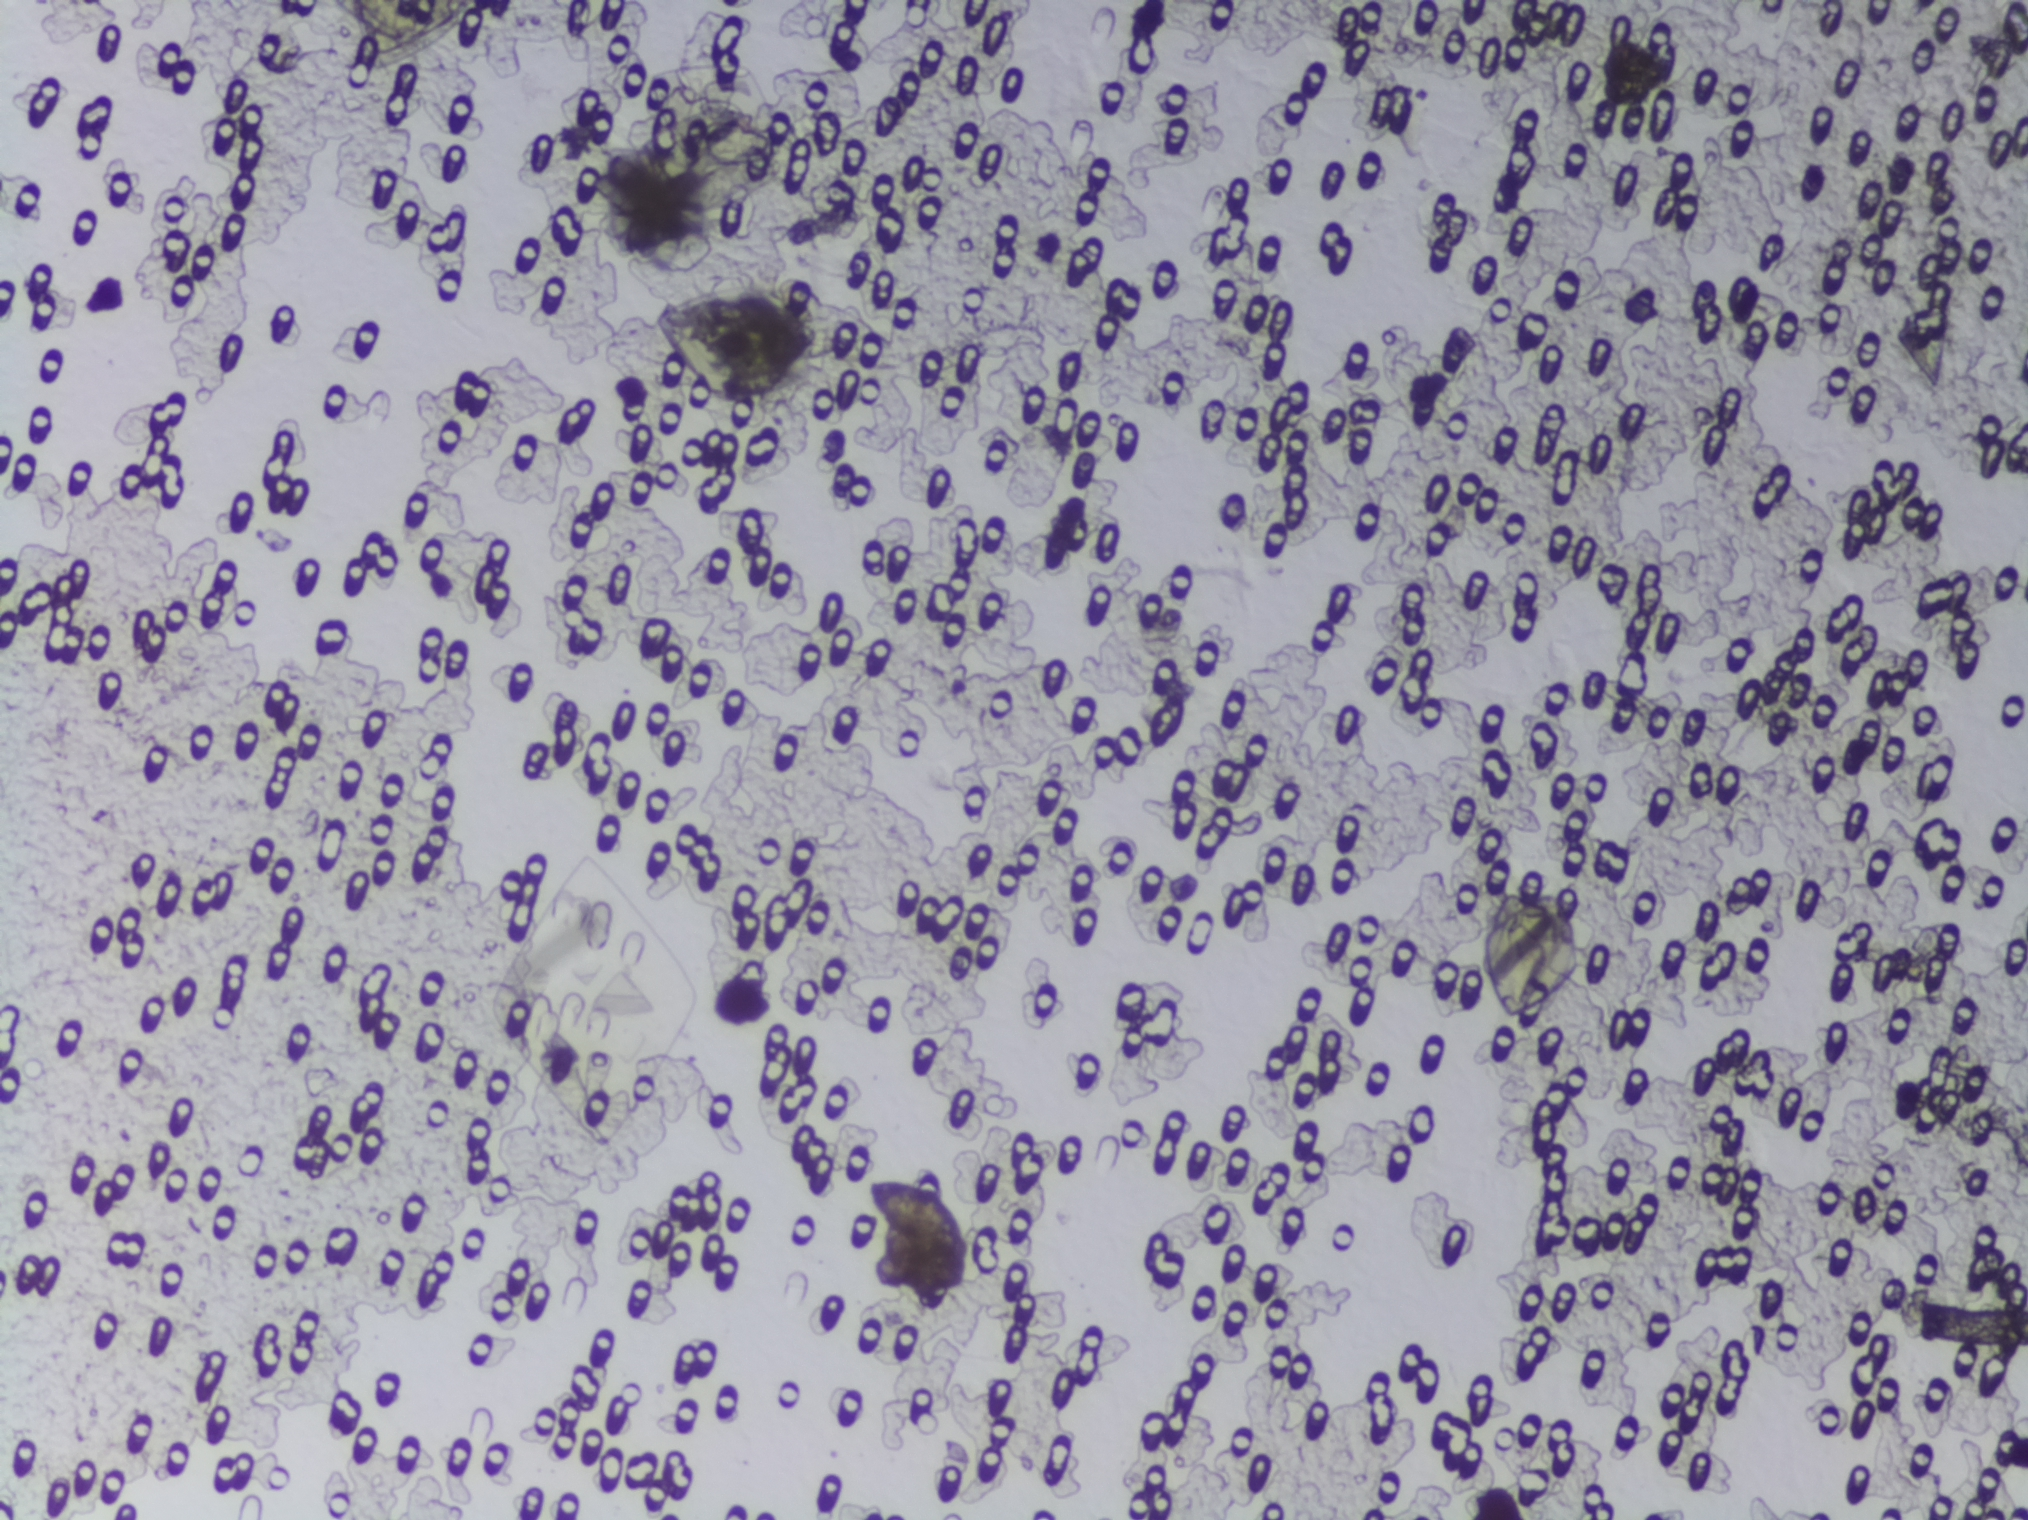
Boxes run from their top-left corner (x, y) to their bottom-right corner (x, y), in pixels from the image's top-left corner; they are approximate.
Schistosoma eggs are outlined in one area of this image: (864, 1174) to (975, 1272). The marked pixels themselves, not the box around them, cover about 0.2% of the image. A single outlined area may contain several eggs.
Photograph from an automated digital microscope: urine filter membrane, 4× objective. Field of view: about 1.5 mm wide and 1.1 mm high.